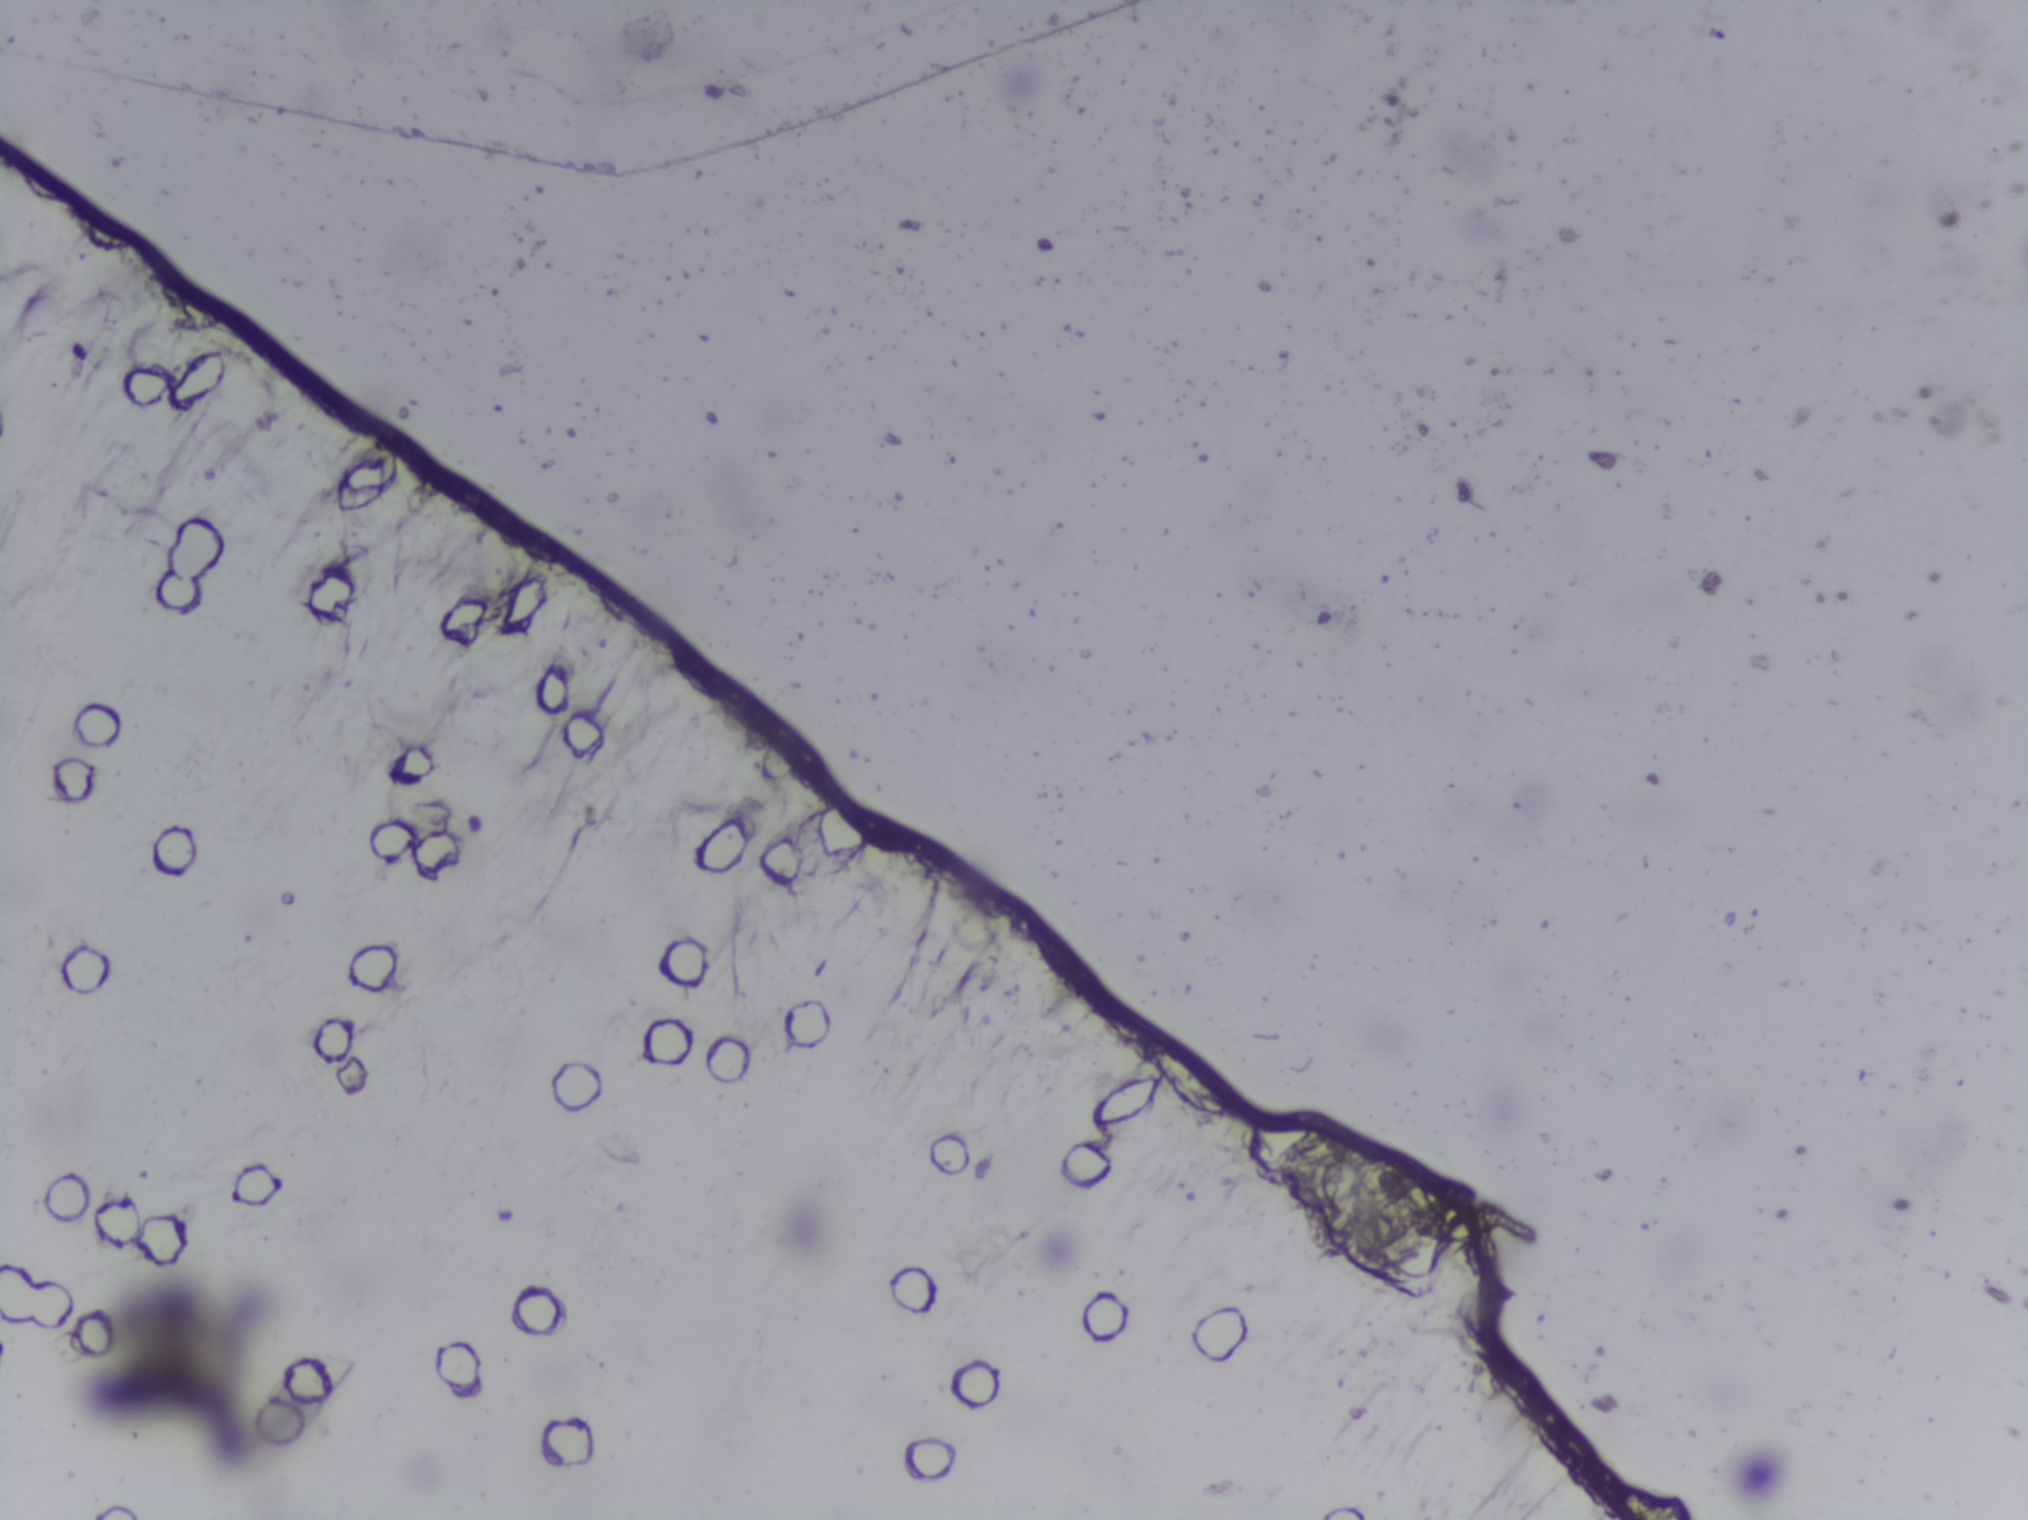
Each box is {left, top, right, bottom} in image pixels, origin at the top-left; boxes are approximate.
The expert annotation marks no Schistosoma egg in this field of view.
Microscope photograph (4× objective) of a membrane that a urine sample was filtered through.